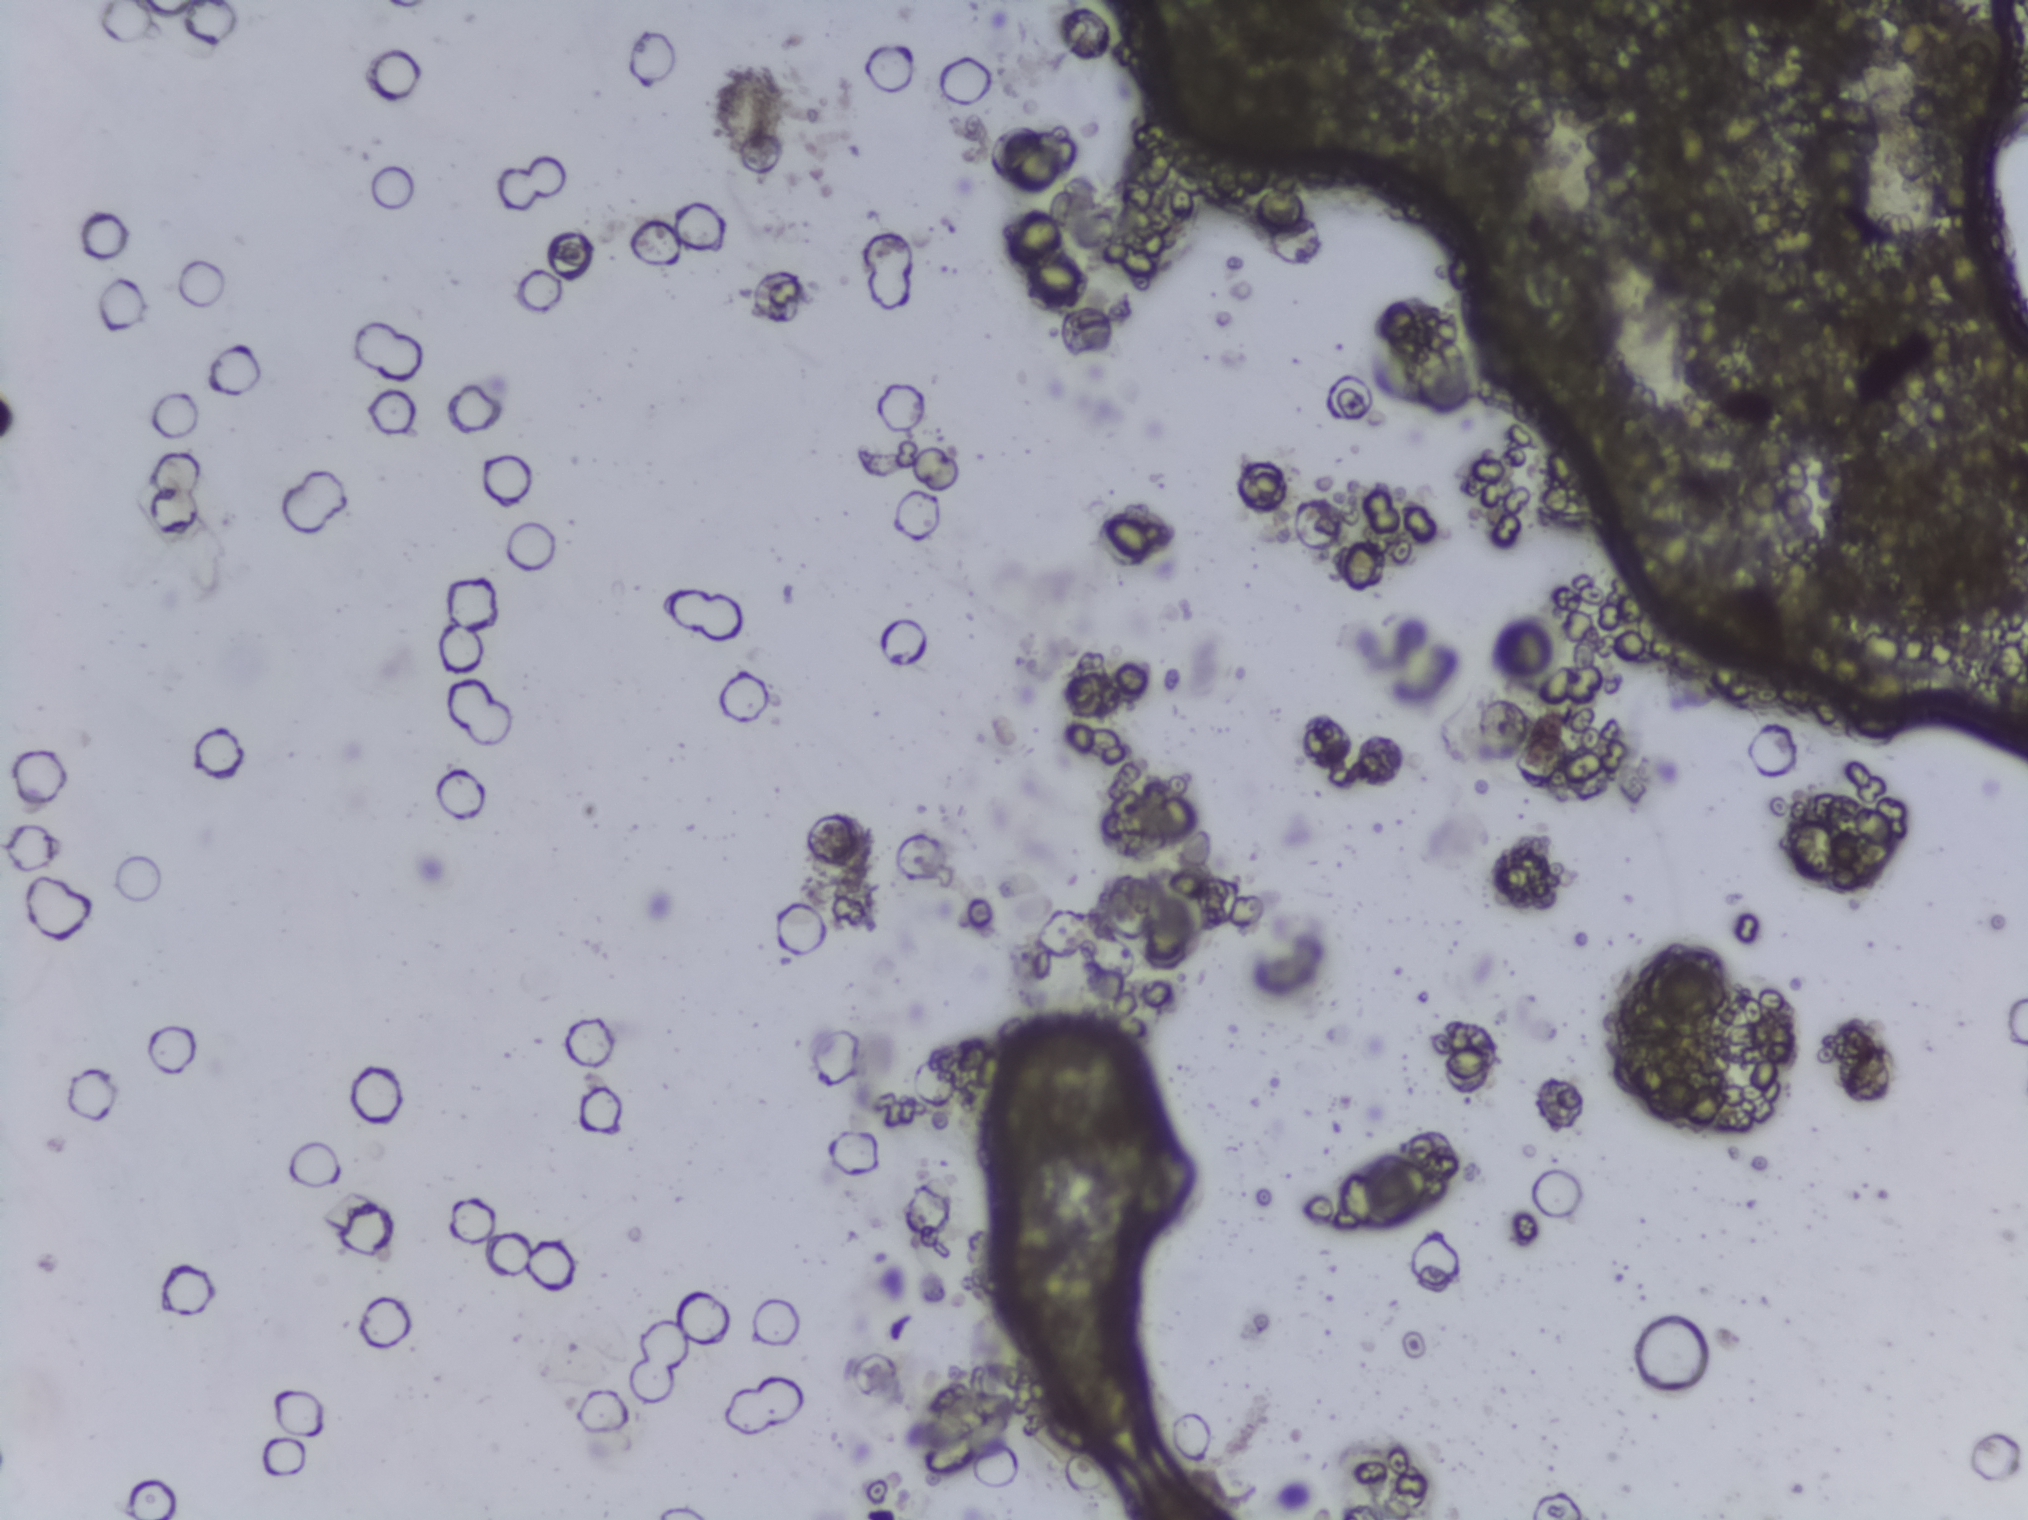
Urine filtration membrane under a 4× objective, photographed by an automated digital microscope. The field of view is about 1.5 mm × 1.1 mm.
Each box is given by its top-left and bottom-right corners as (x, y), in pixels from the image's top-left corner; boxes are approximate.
Schistosoma eggs: none outlined.